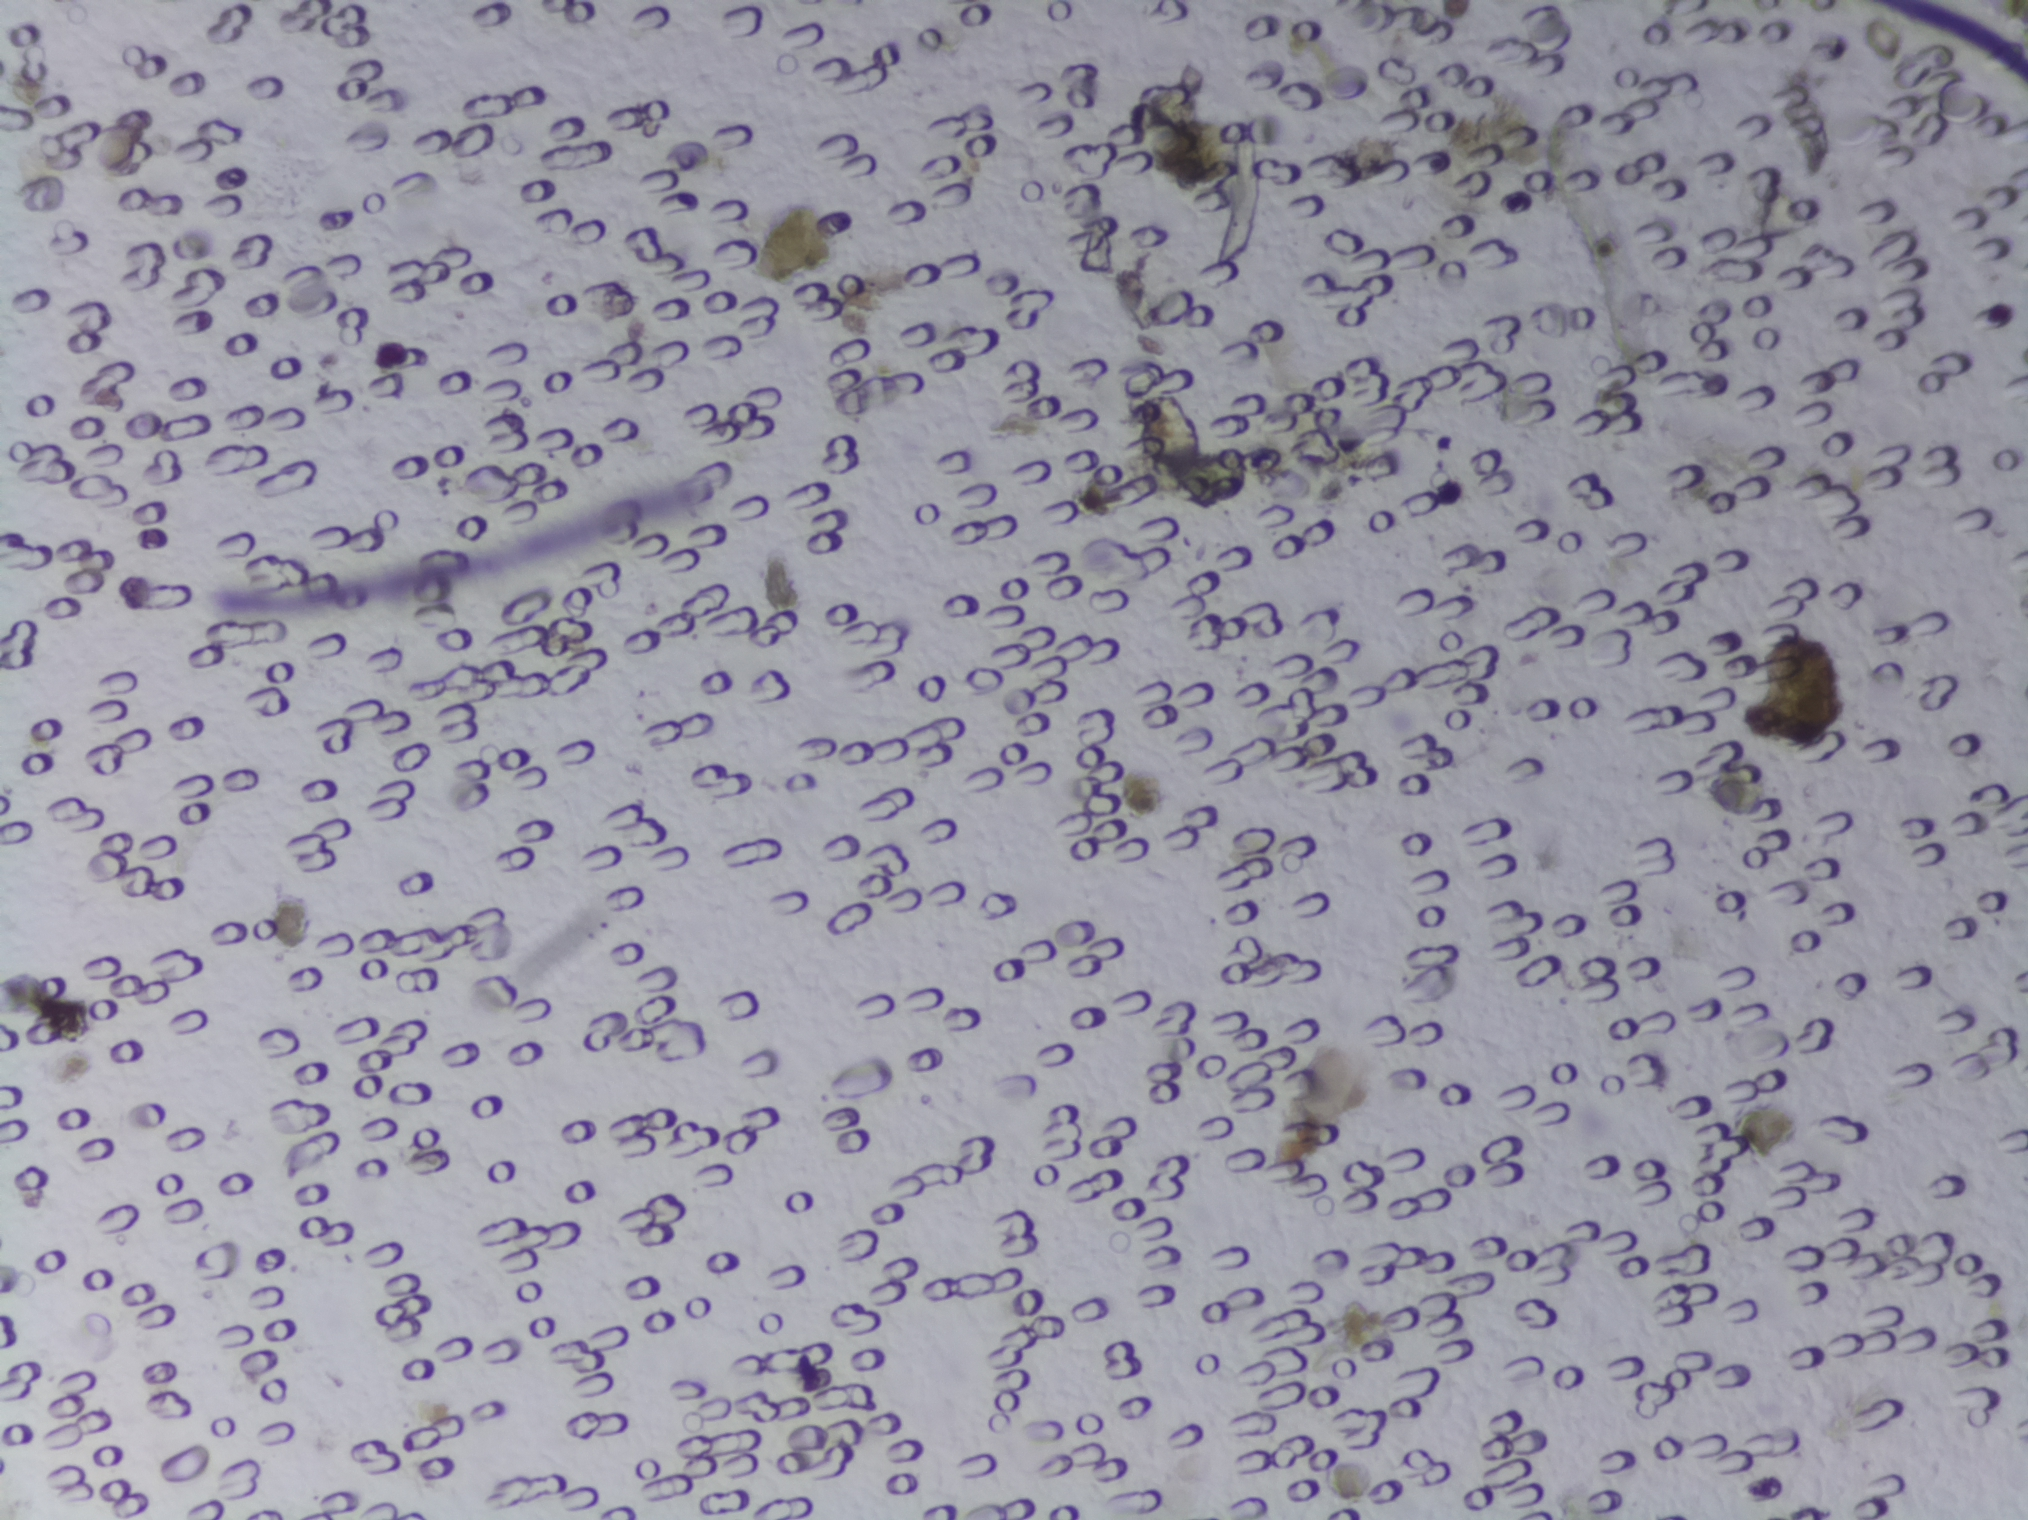
Urine filtration membrane under a 4× objective, photographed by an automated digital microscope. Field of view: about 1.5 mm wide and 1.1 mm high.
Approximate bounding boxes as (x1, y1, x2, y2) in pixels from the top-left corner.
The expert annotation marks no Schistosoma egg in this field of view.